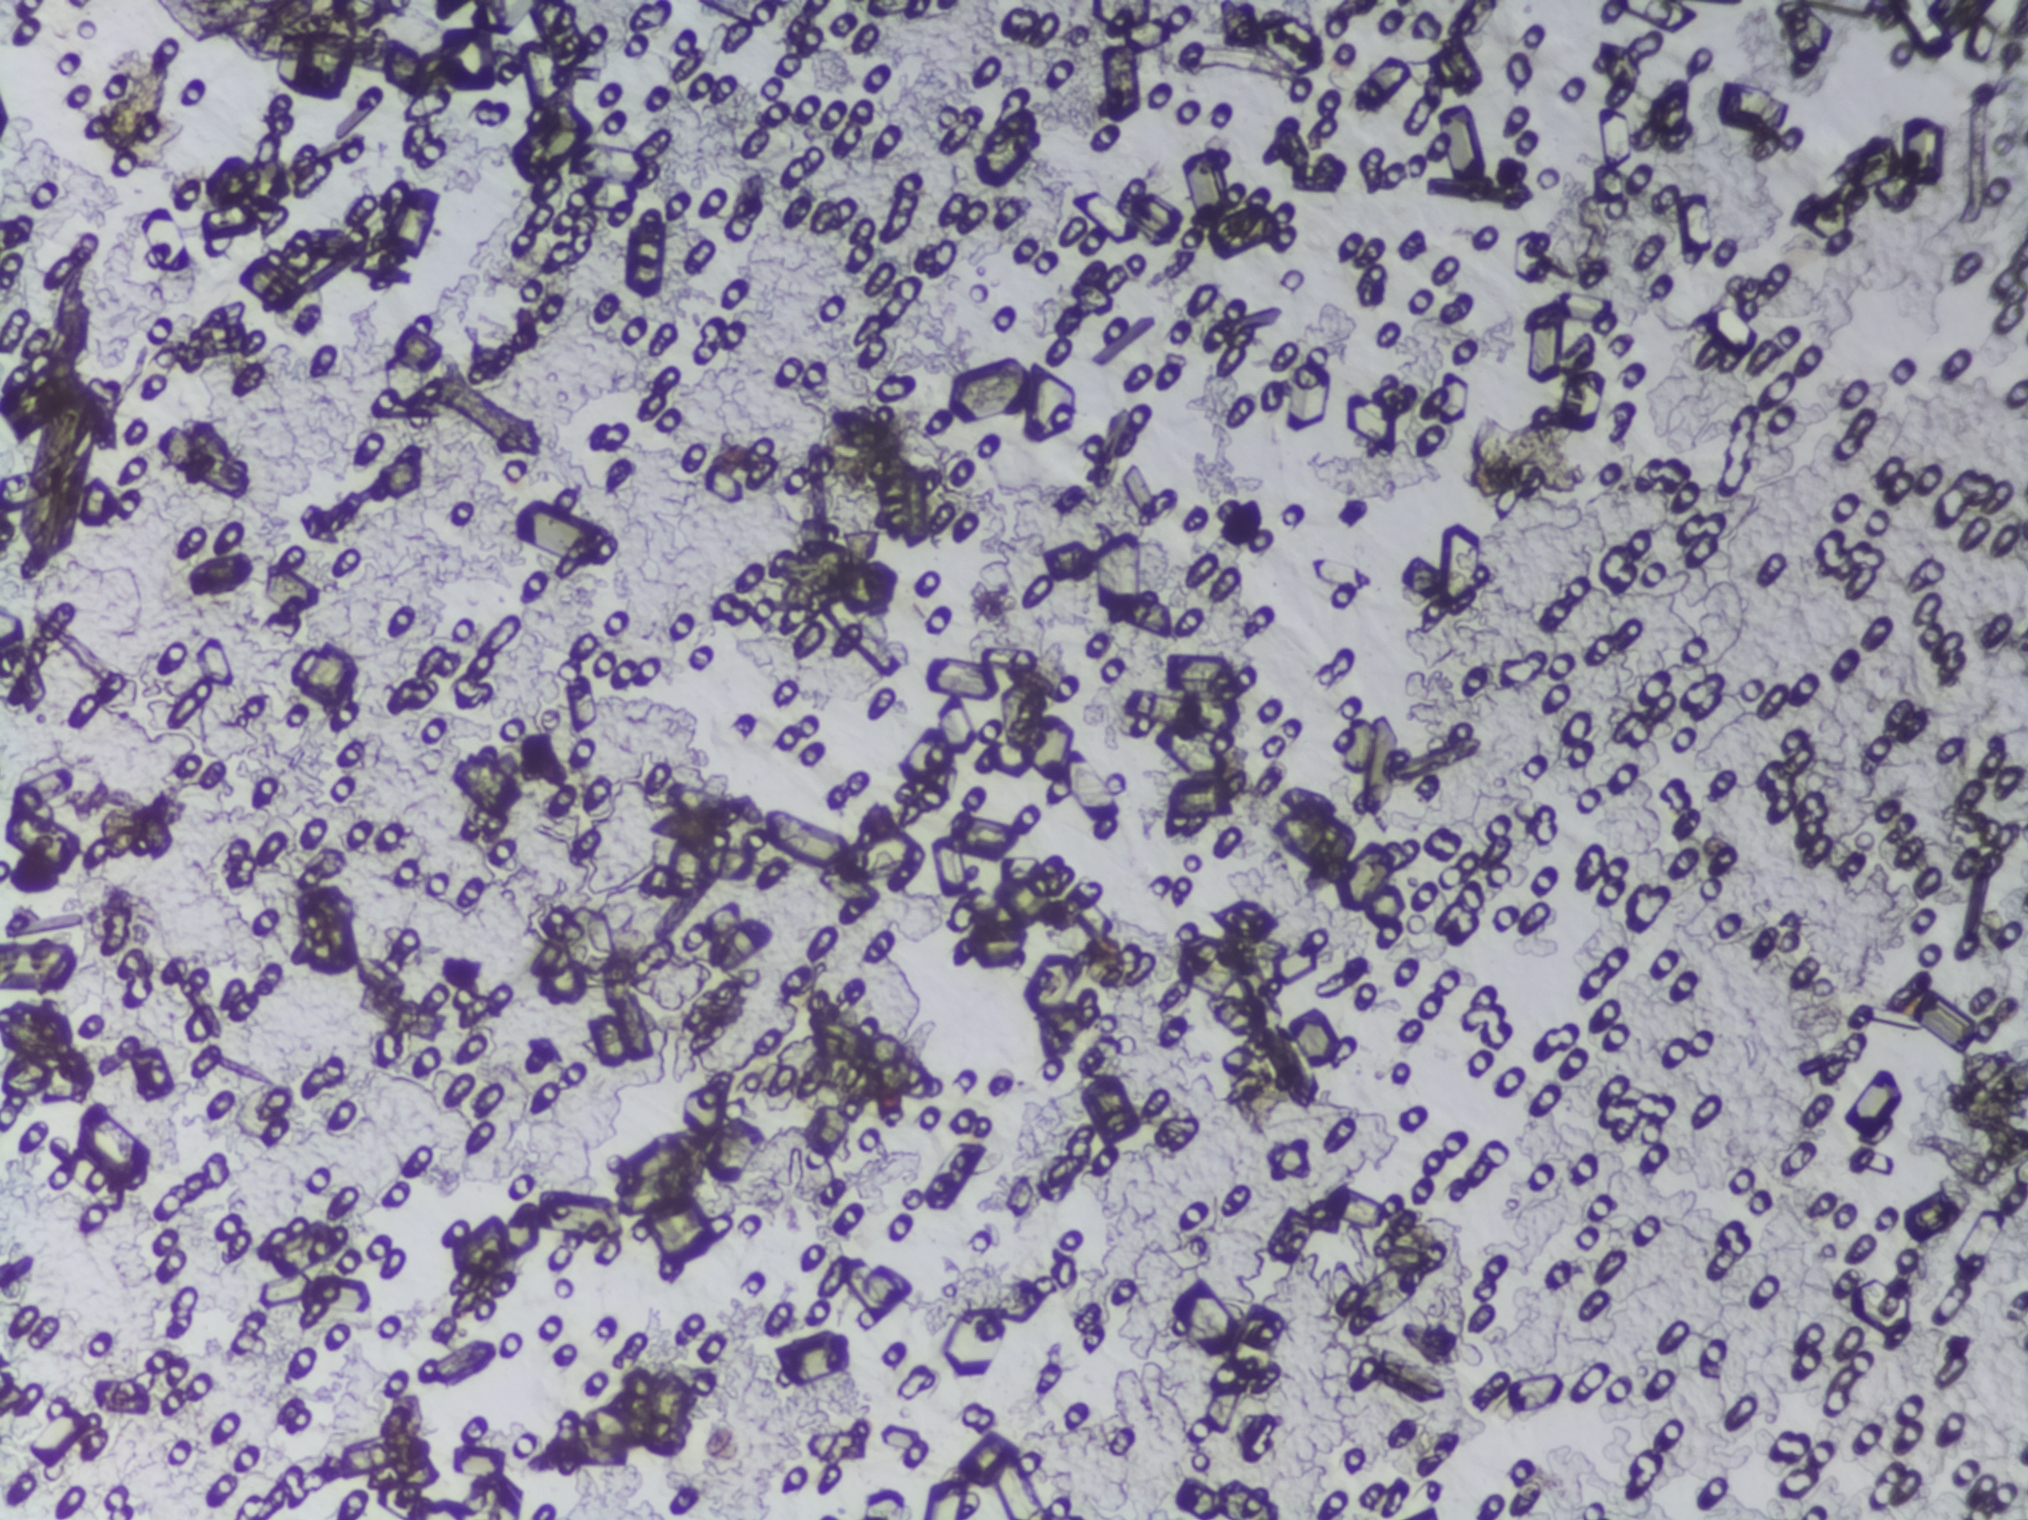
One field of view of a urine filter membrane, 4× objective, 2028 × 1520 pixels.
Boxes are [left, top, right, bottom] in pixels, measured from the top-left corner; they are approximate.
No area of this image was outlined as a Schistosoma egg.